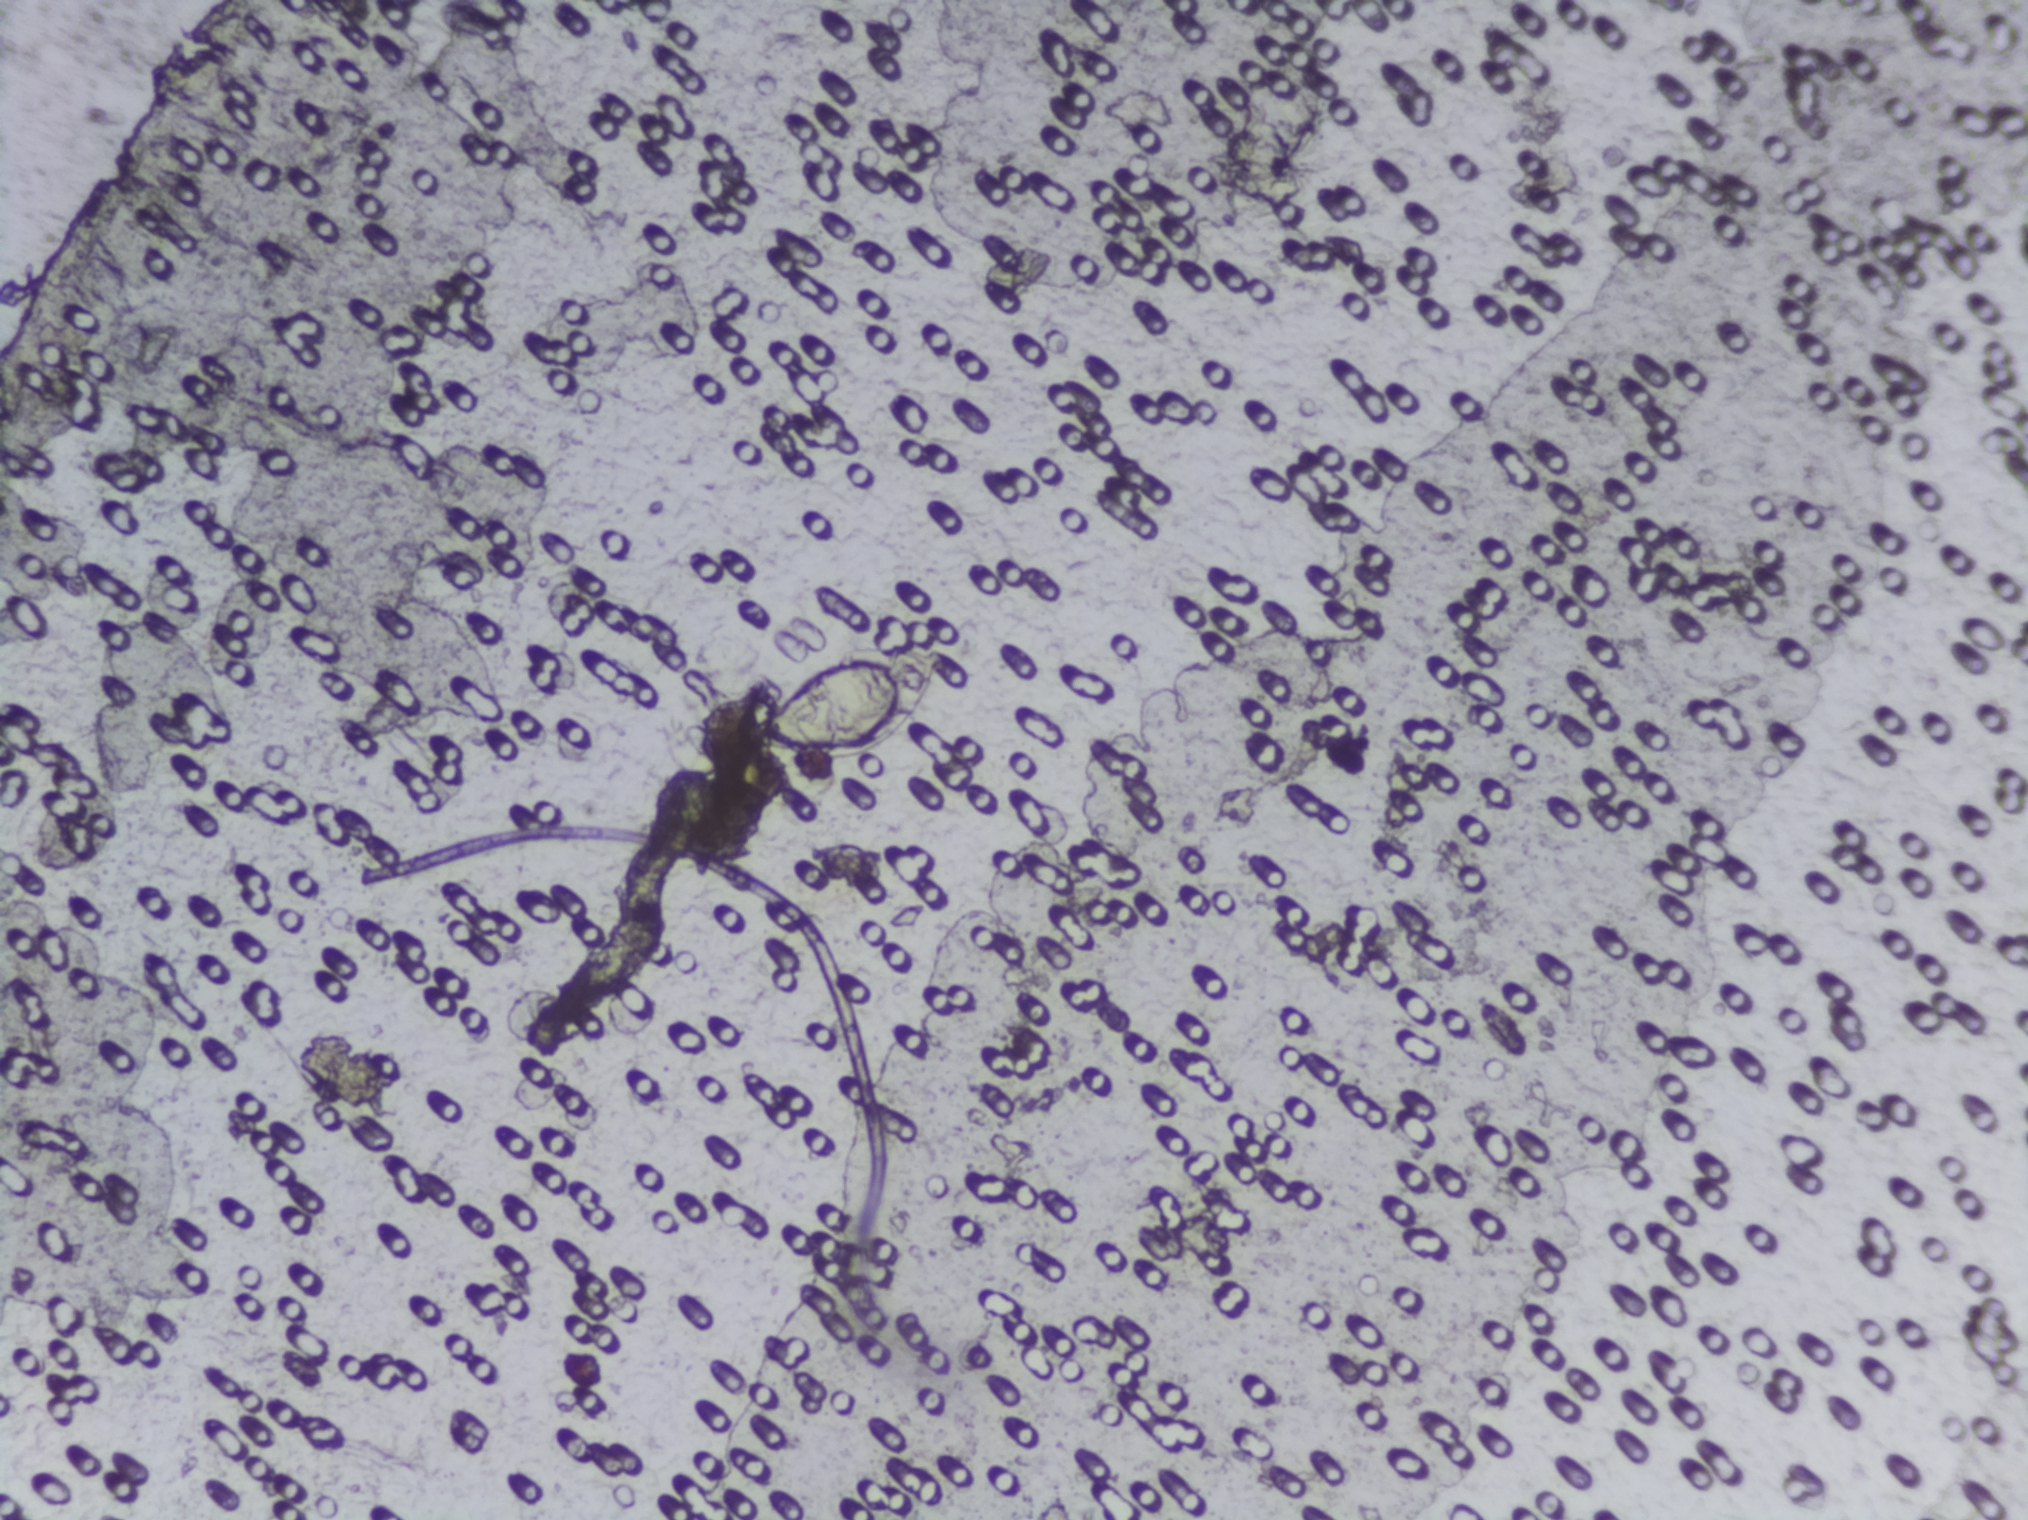
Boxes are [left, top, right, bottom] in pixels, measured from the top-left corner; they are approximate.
Areas outlined as Schistosoma eggs:
1. [753, 632, 961, 772]
A single outlined area may contain several eggs. Any one outlined egg may, rarely, be S. mansoni rather than S. haematobium.
Urine filter membrane photographed through a 4× microscope objective. The image covers about 1.5 × 1.1 mm of the membrane.